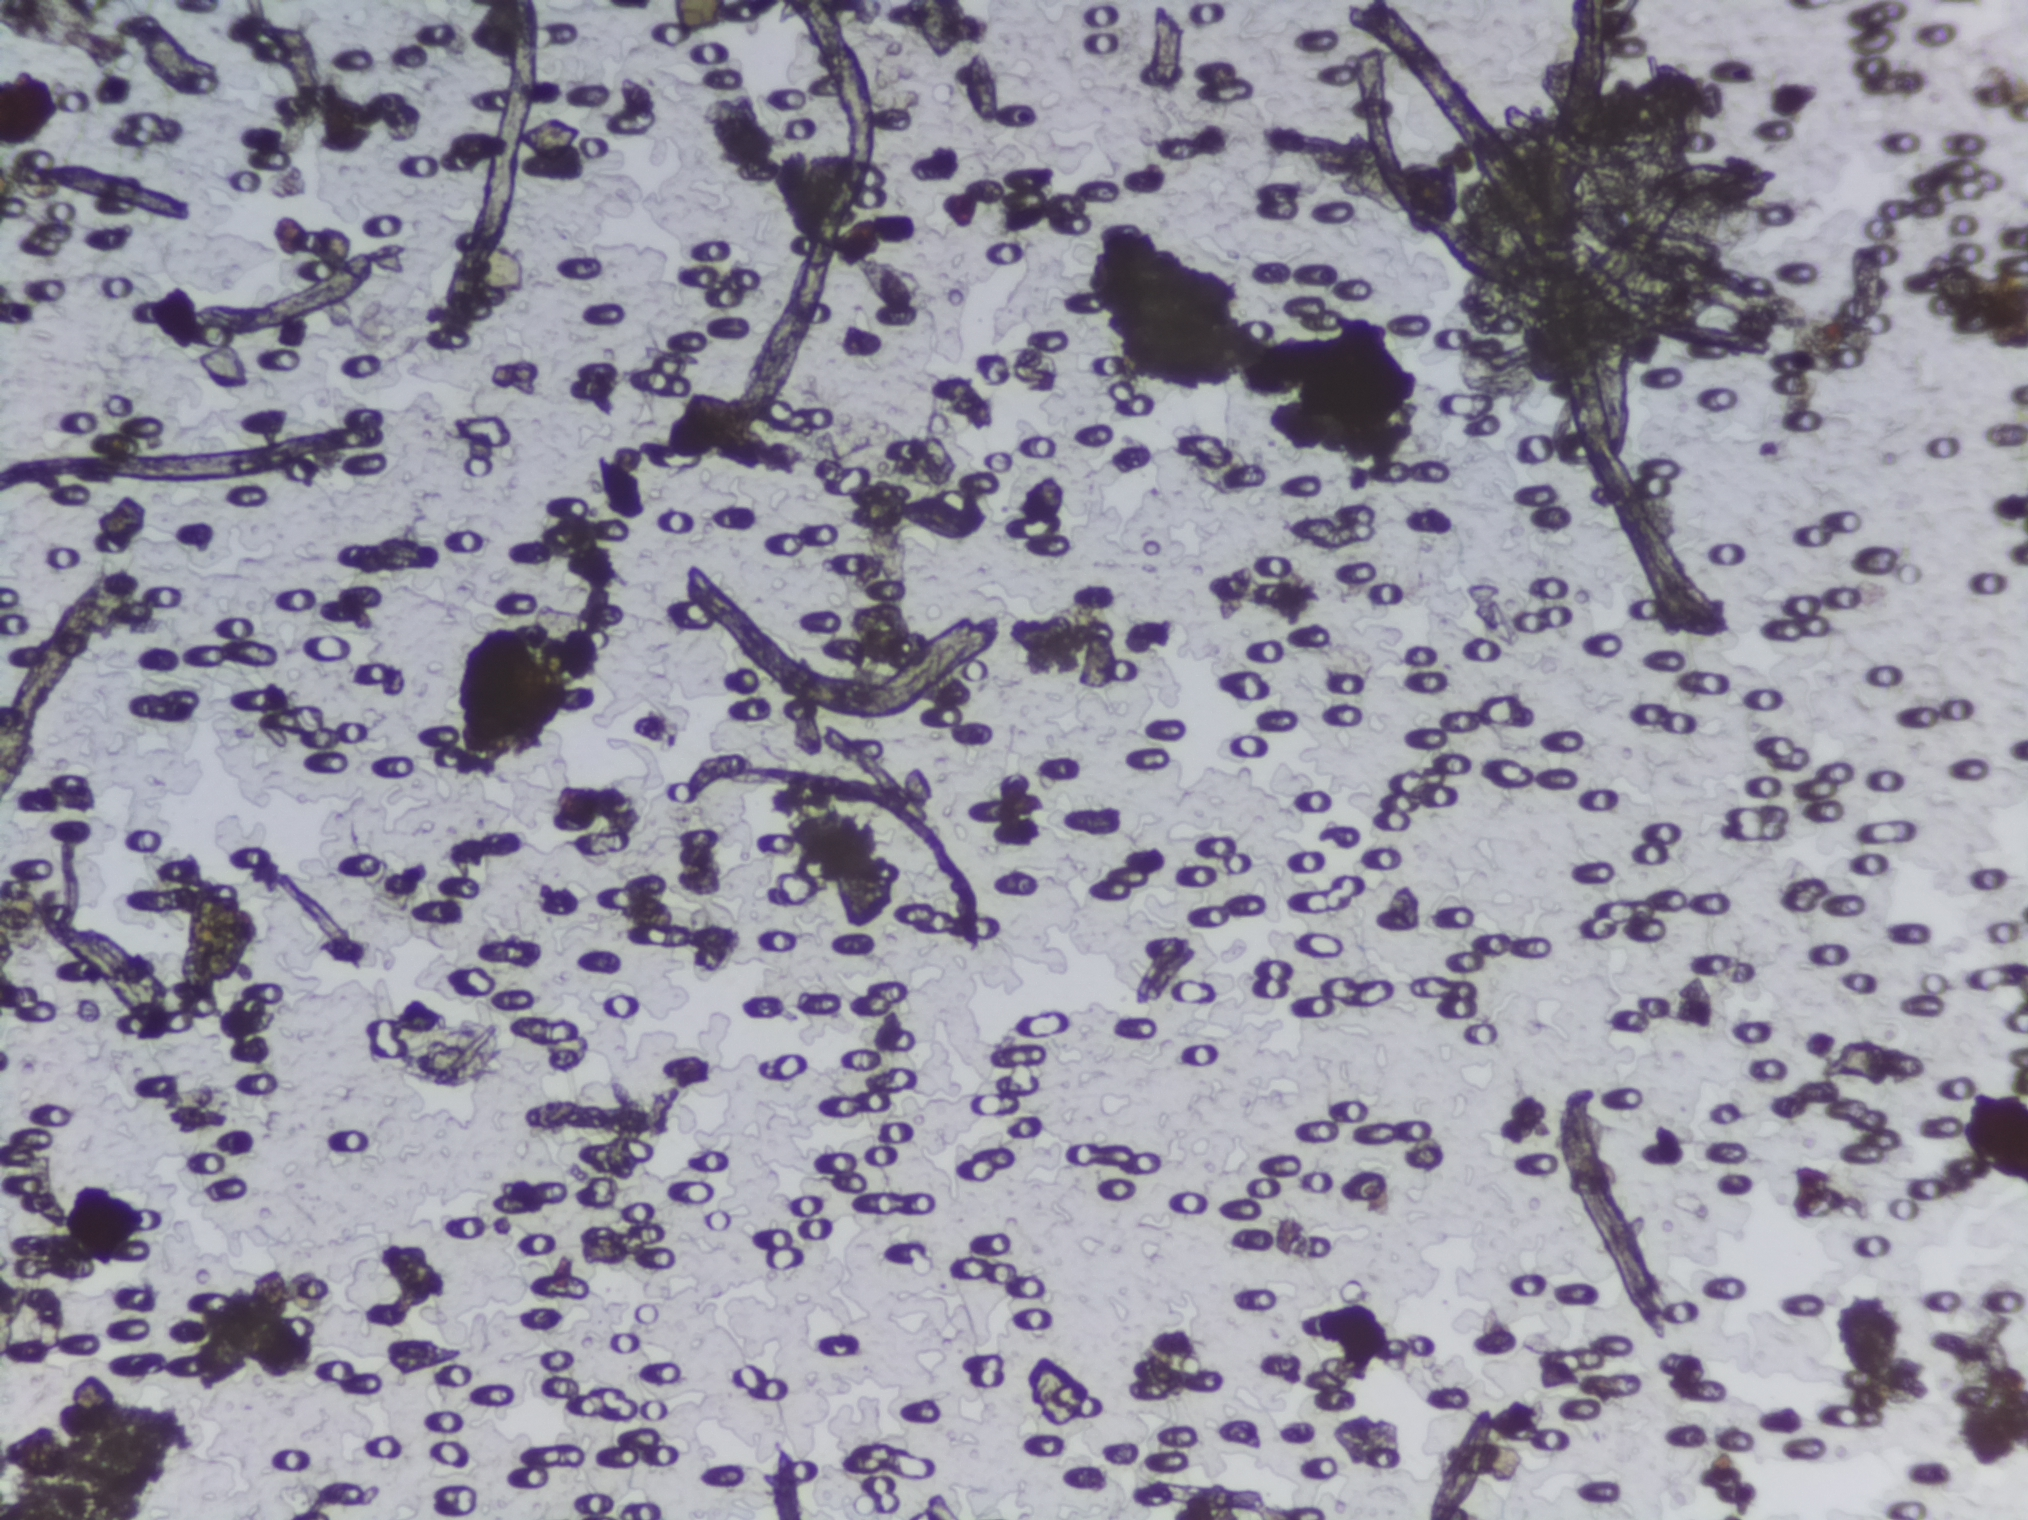
One field of view of a urine filter membrane, 4× objective, 2028 × 1520 pixels.
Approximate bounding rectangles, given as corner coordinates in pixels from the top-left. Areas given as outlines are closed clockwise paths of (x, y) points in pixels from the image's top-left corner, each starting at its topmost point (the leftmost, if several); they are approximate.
Schistosoma eggs: none outlined.